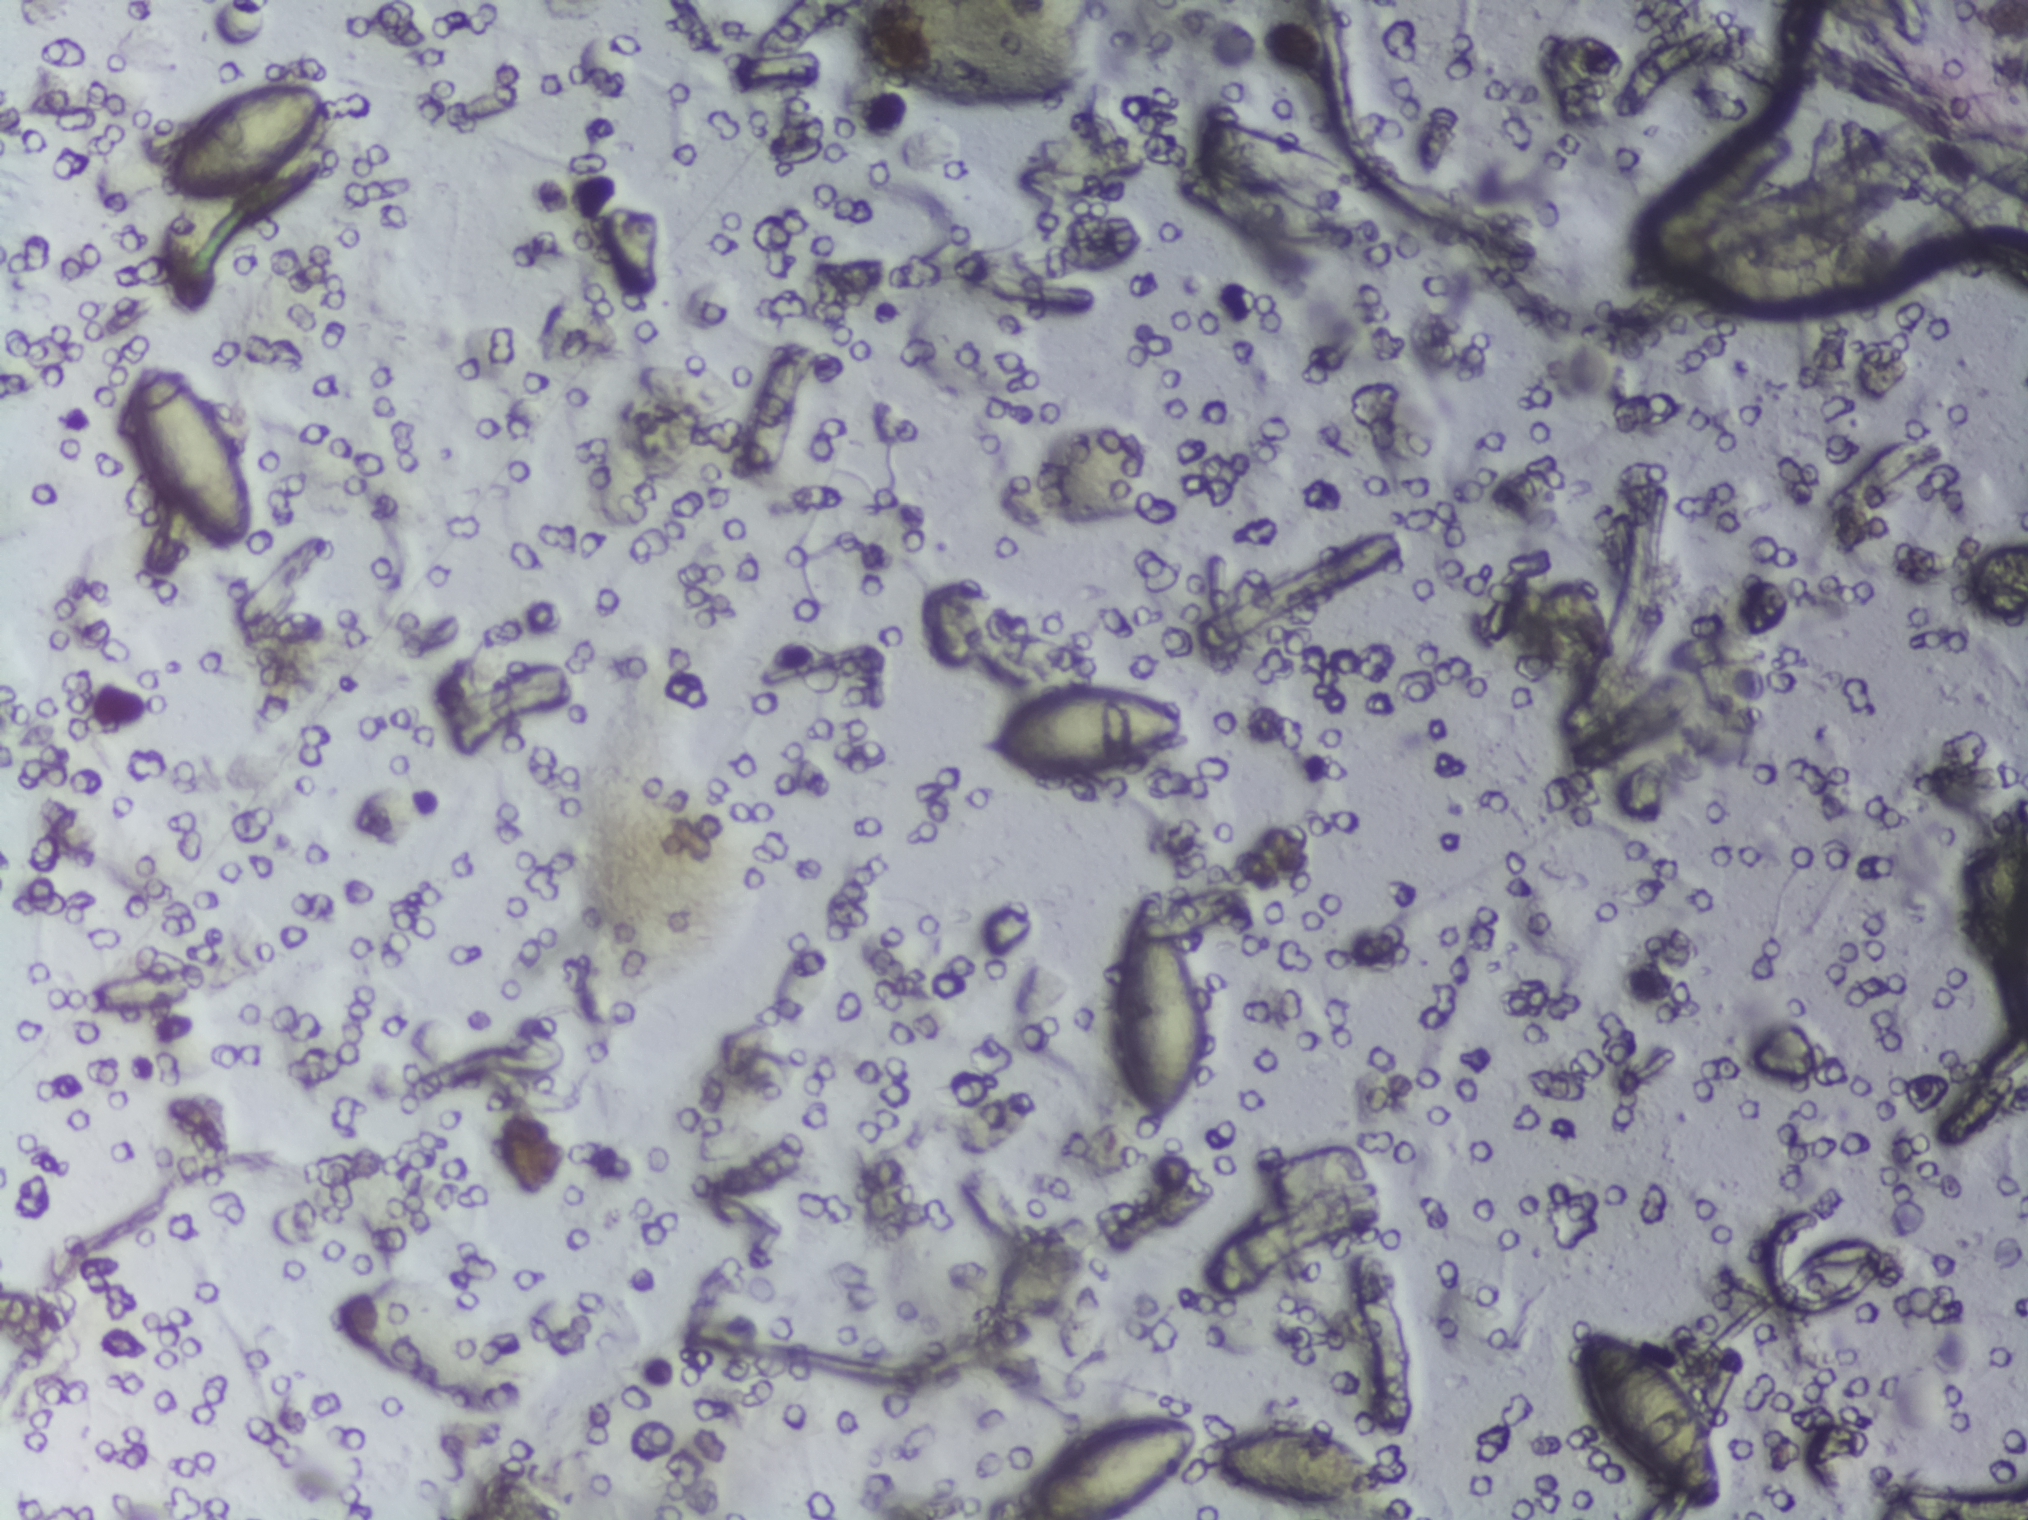
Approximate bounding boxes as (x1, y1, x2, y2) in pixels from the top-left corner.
Findings: seven areas outlined as Schistosoma eggs. Locations, left to right: (124, 354, 260, 552); (159, 81, 331, 212); (982, 681, 1188, 785); (1013, 1414, 1396, 1519) (reaching the bottom edge of the frame); (1109, 886, 1206, 1130); (1571, 1330, 1728, 1512); (1677, 212, 1909, 322). An outlined area can hold more than one egg.
Urine filter membrane photographed through a 4× microscope objective.